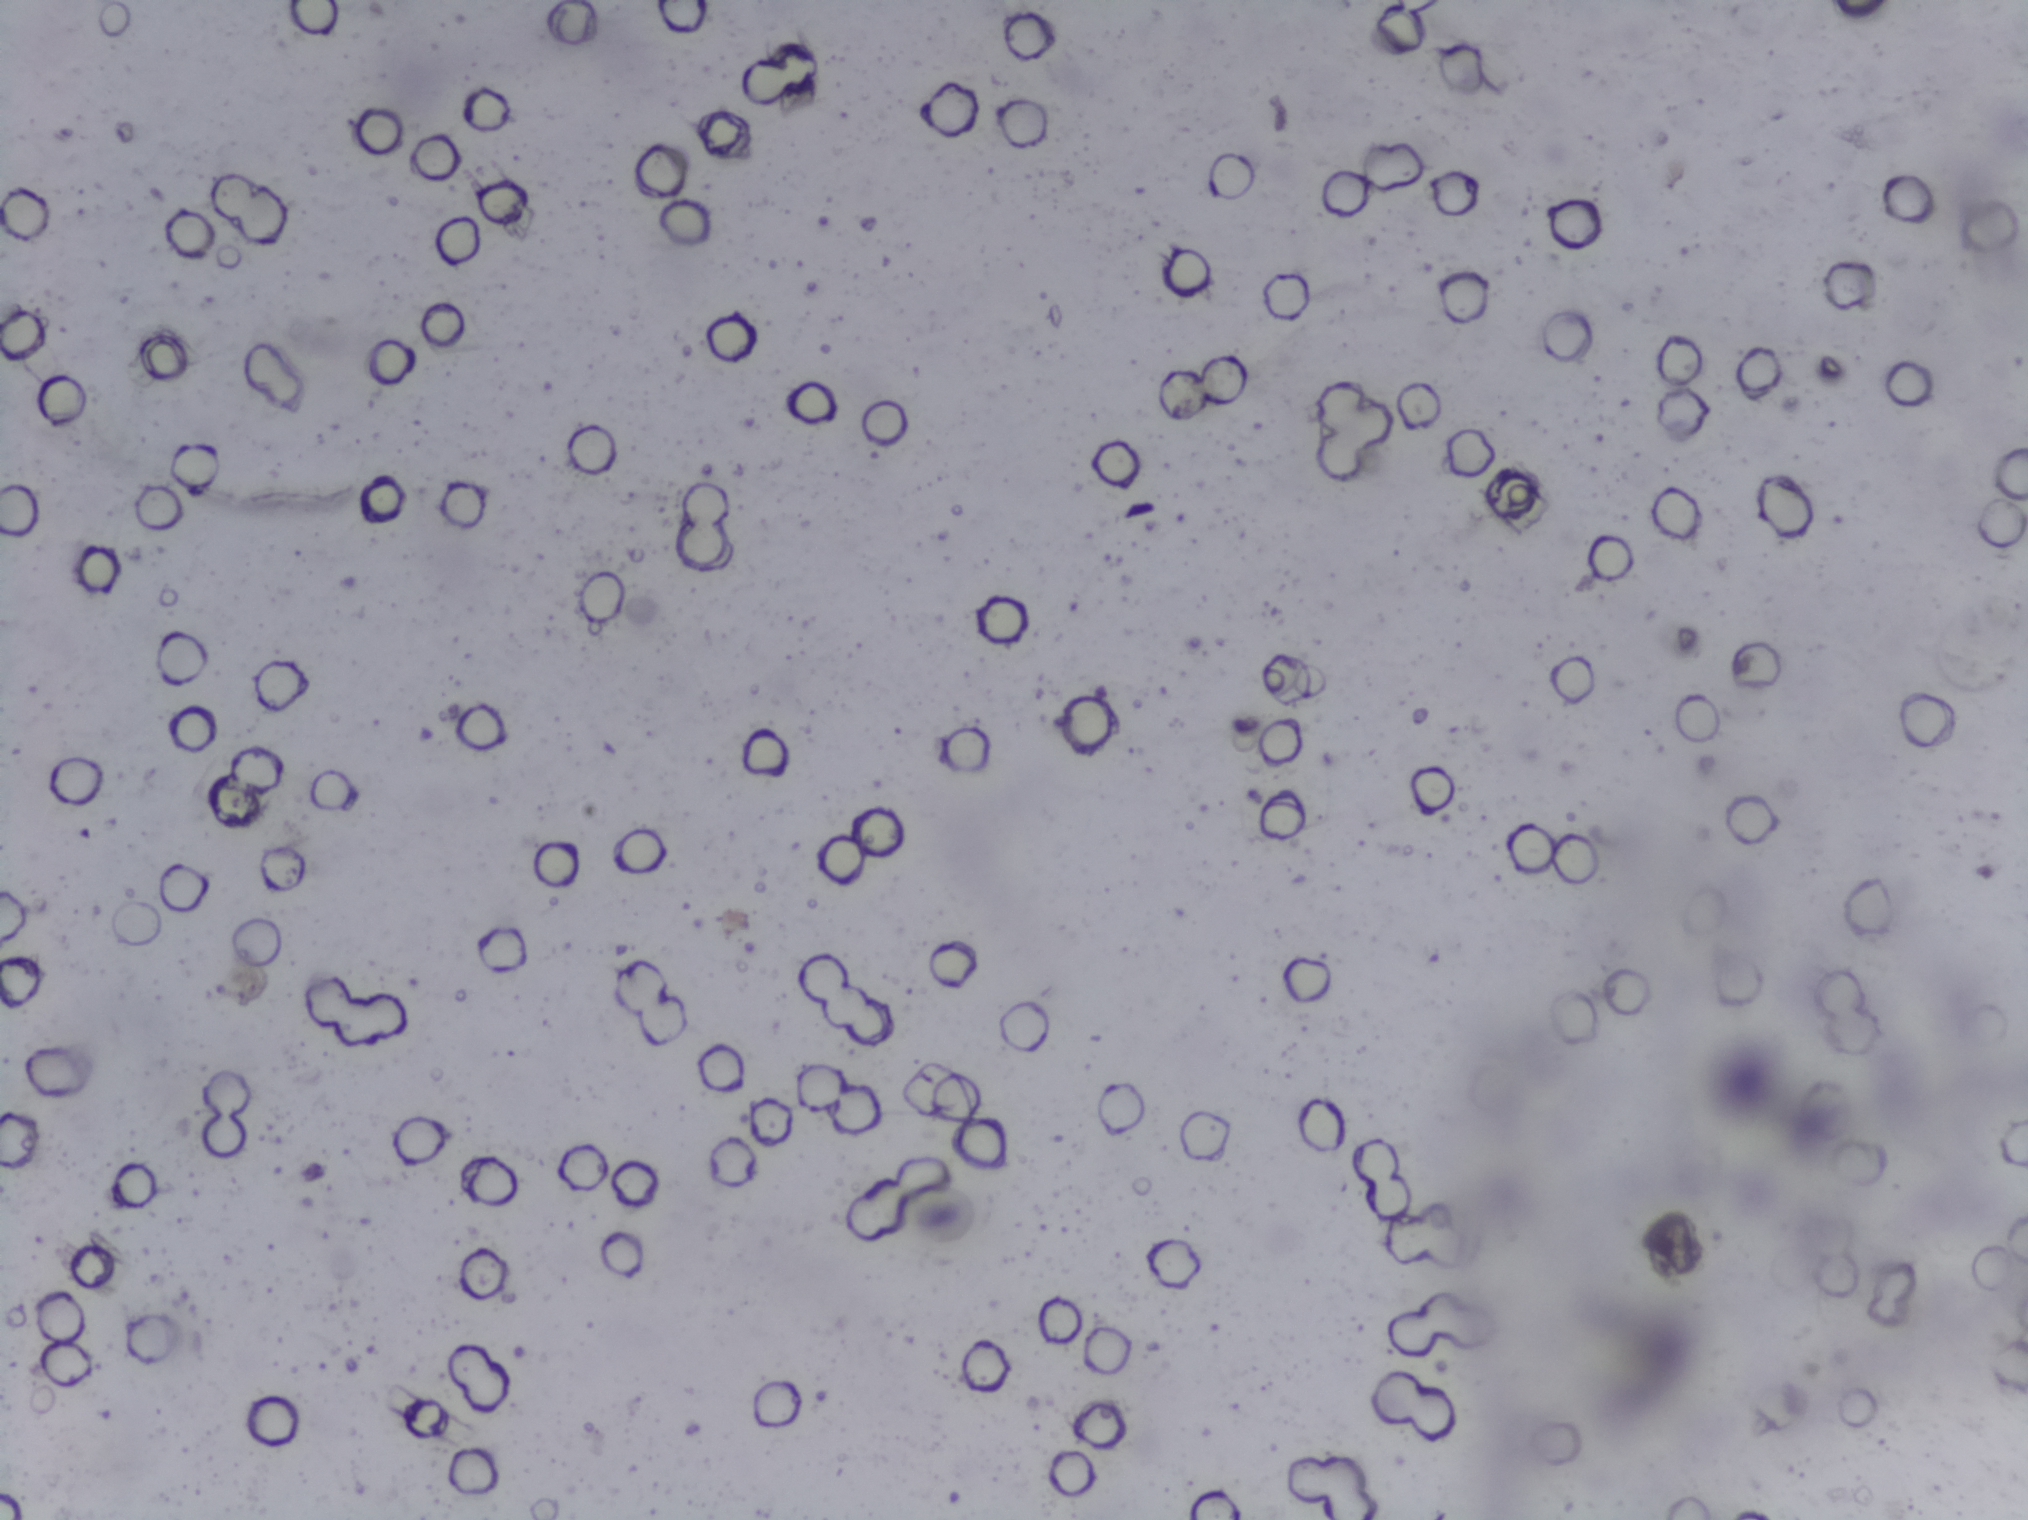
Photograph from an automated digital microscope: urine filter membrane, 4× objective.
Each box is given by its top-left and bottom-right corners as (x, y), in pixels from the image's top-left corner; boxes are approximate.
No Schistosoma egg is outlined in this image's expert annotation.